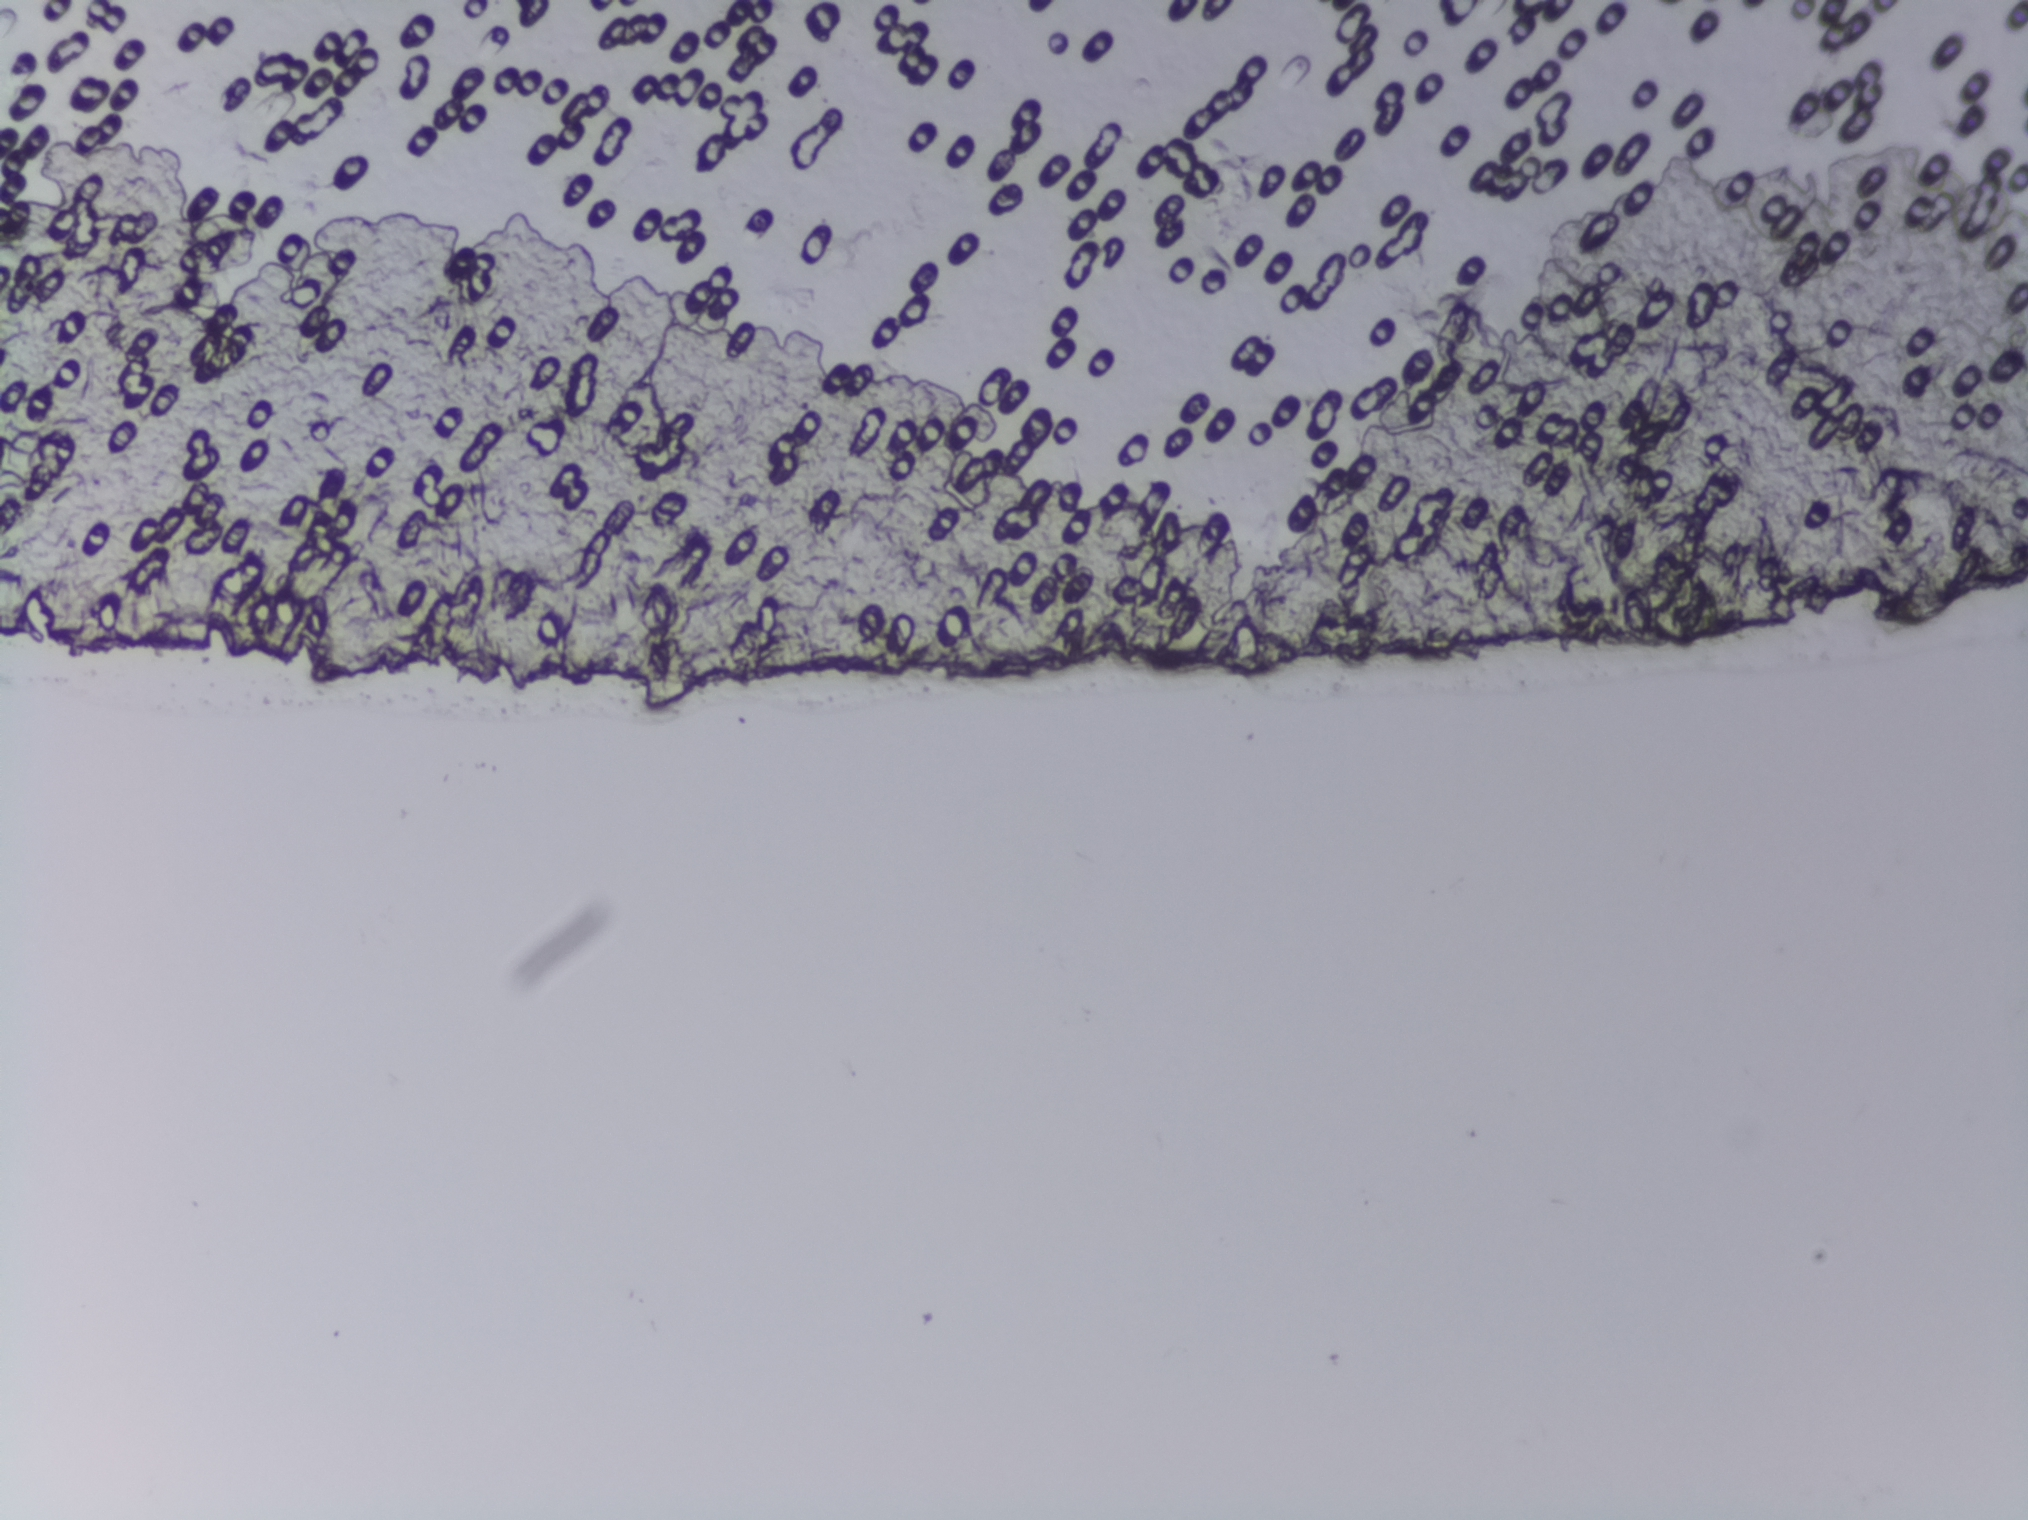
Photomicrograph of a urine filtration membrane, 4× objective. The field of view is about 1.5 mm × 1.1 mm.
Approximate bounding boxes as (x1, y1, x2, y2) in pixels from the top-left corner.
The expert annotation marks no Schistosoma egg in this field of view.